Photograph from an automated digital microscope: urine filter membrane, 4× objective.
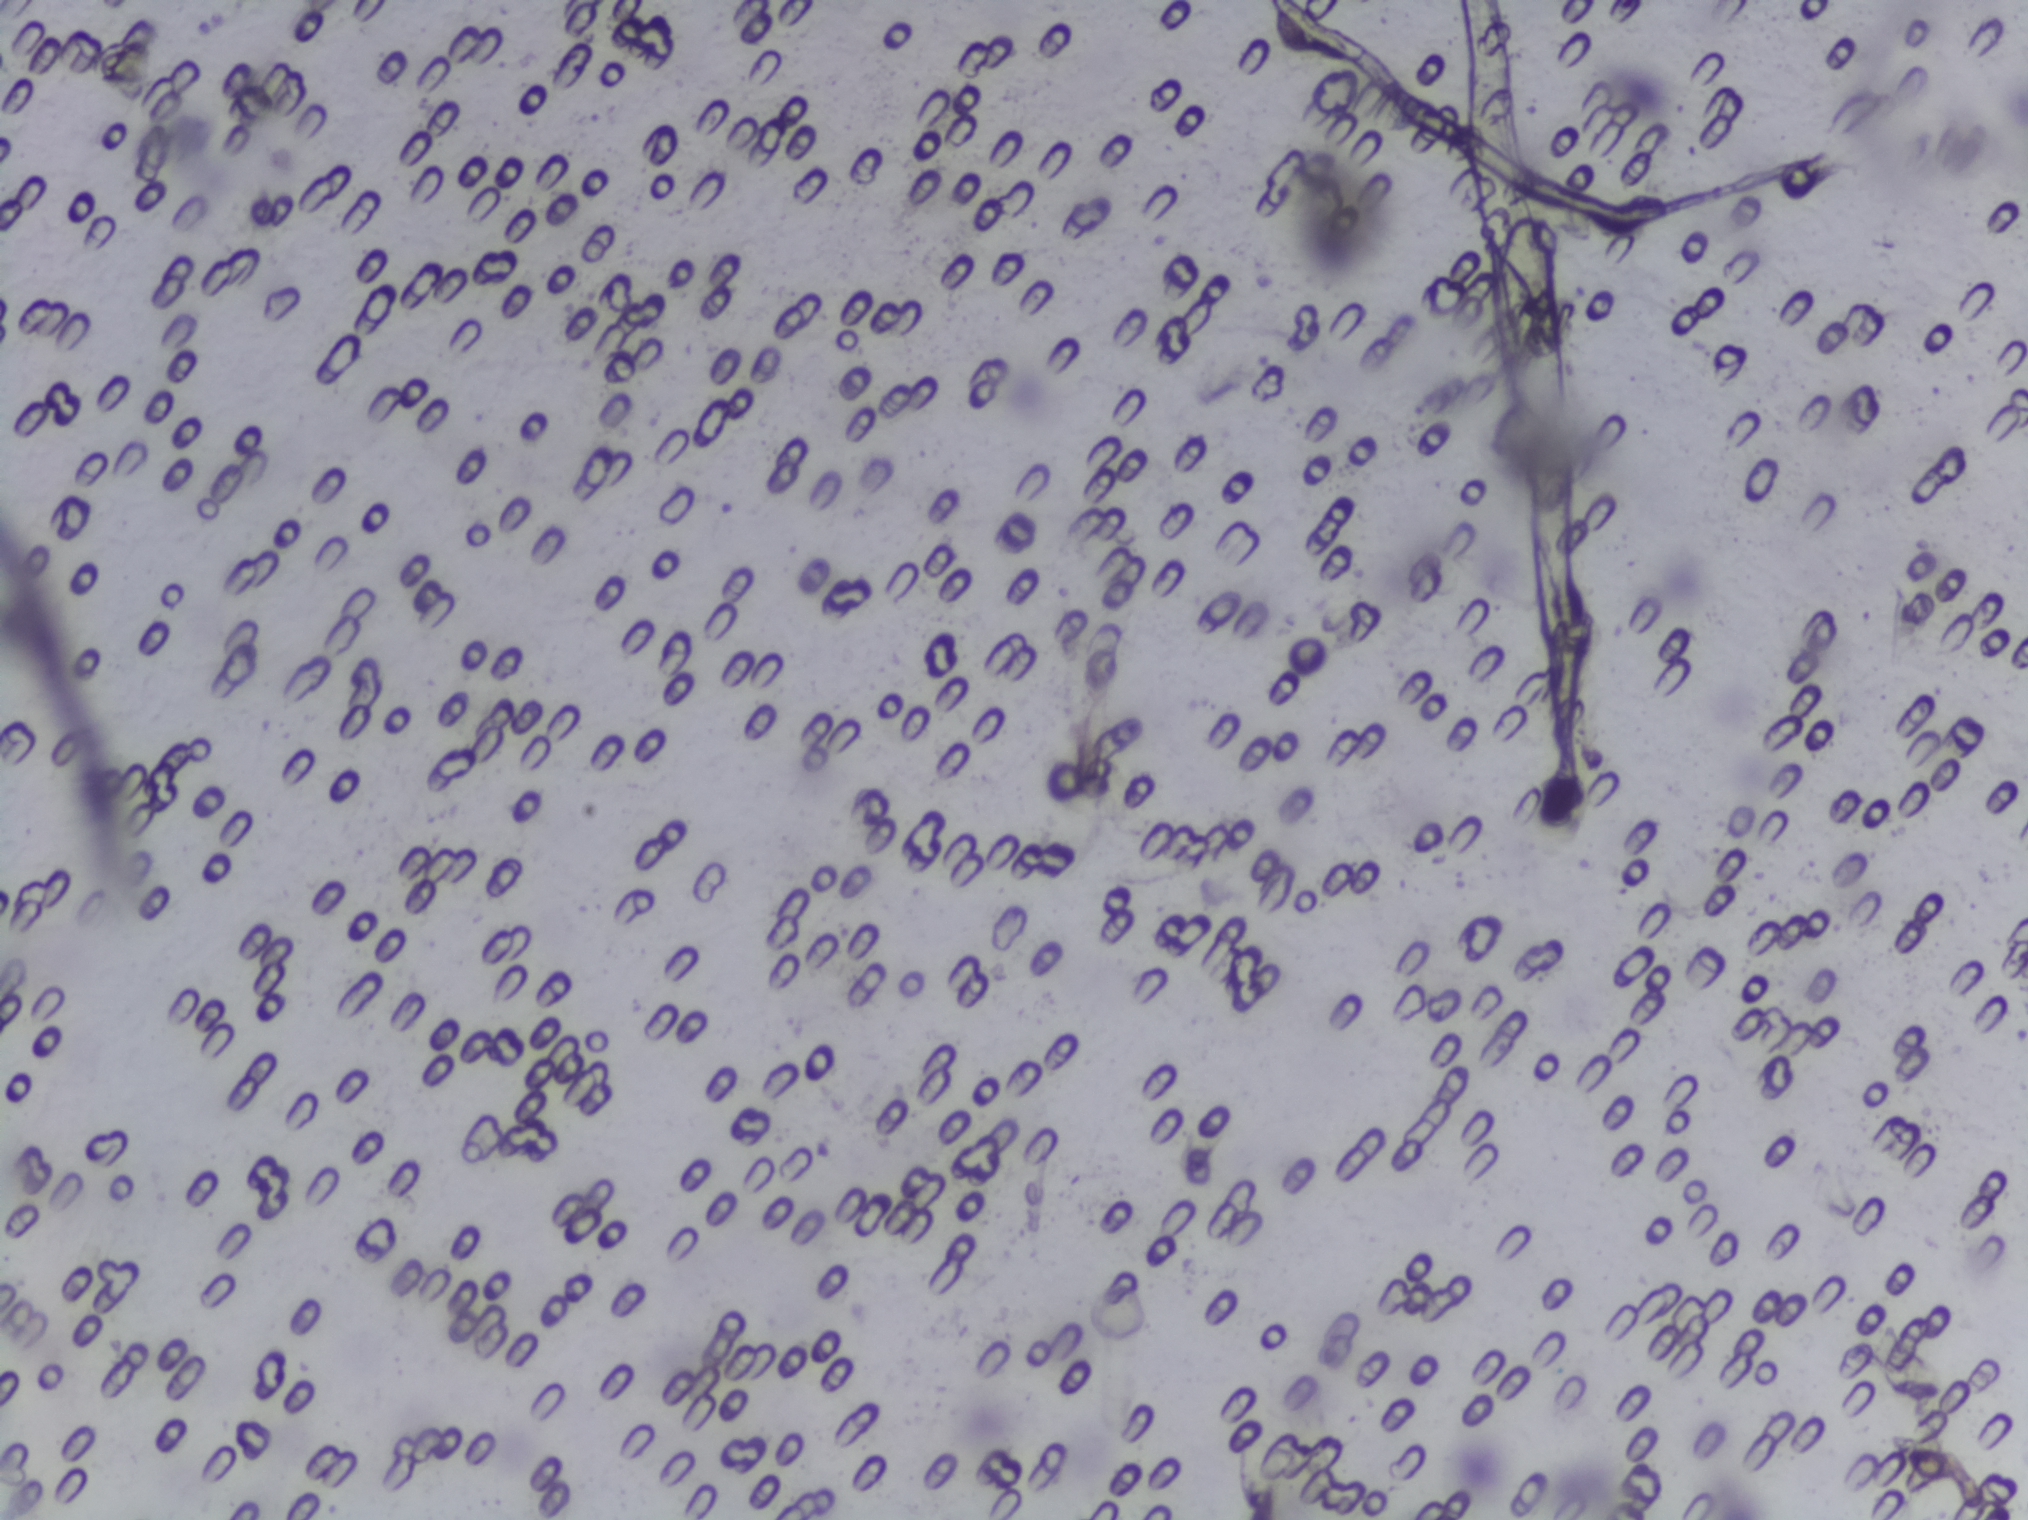
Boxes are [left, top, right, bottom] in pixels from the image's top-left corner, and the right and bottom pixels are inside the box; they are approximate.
The expert annotation outlines no Schistosoma egg in this image.